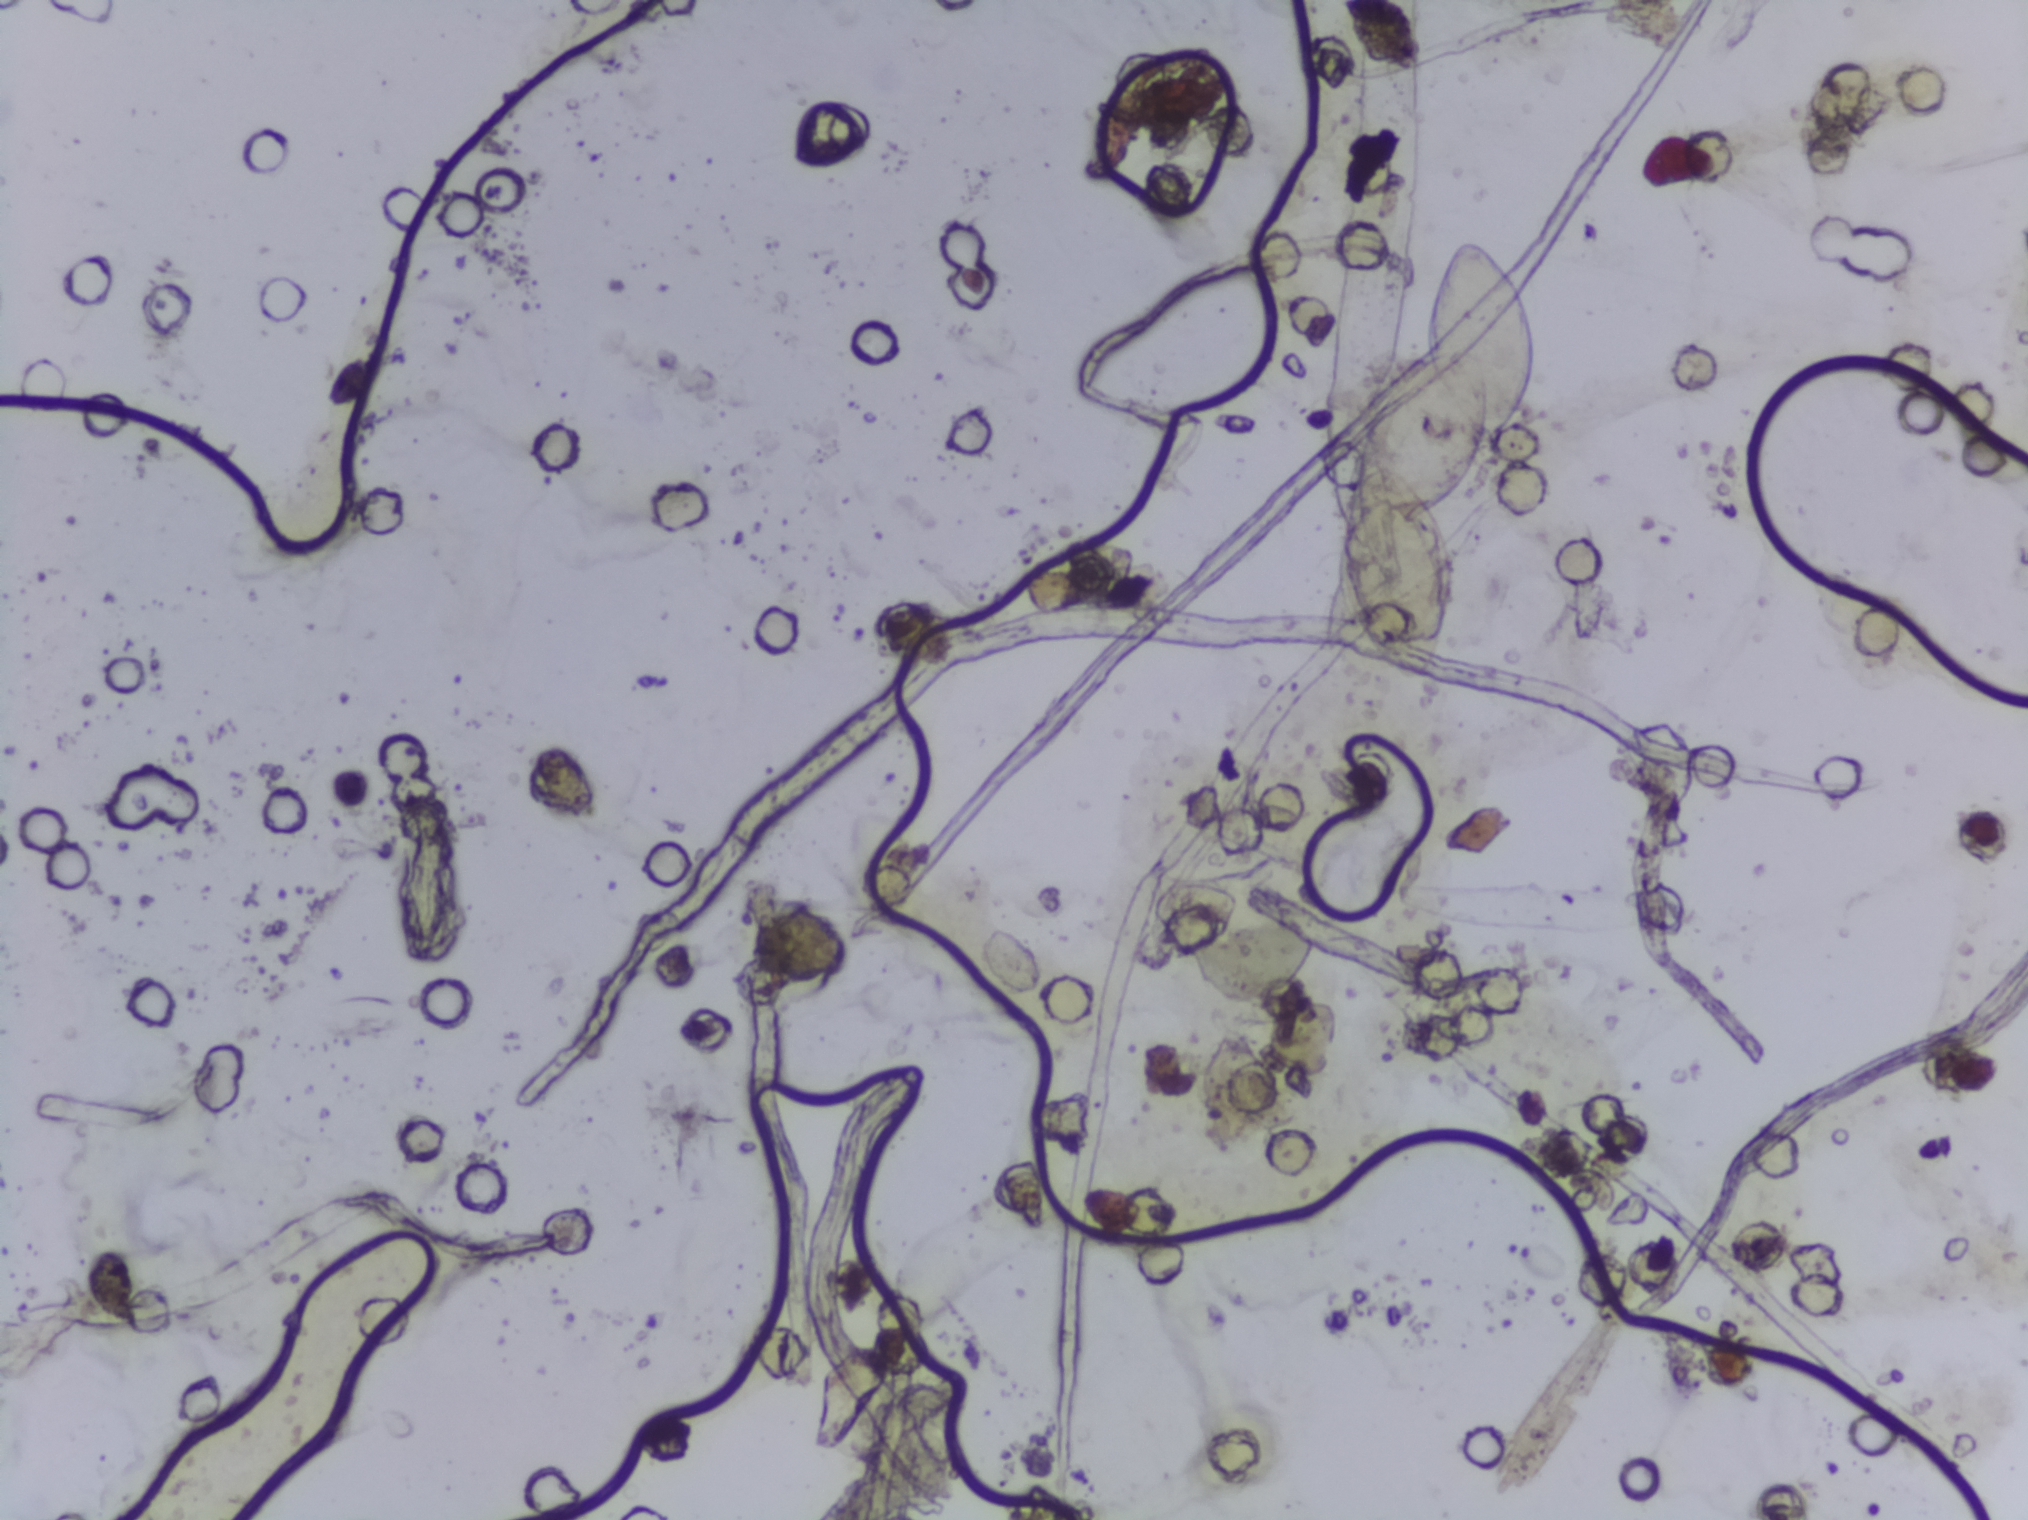
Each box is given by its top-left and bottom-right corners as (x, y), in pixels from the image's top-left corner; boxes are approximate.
One area of this image is outlined as Schistosoma eggs: top-left (1343, 239), bottom-right (1539, 683). About 1.5% of the image's pixels are marked (the marked pixels themselves, not the box around them). A single outlined area may contain several eggs.
Photomicrograph of a urine filtration membrane, 4× objective. Field of view: about 1.5 mm wide and 1.1 mm high.